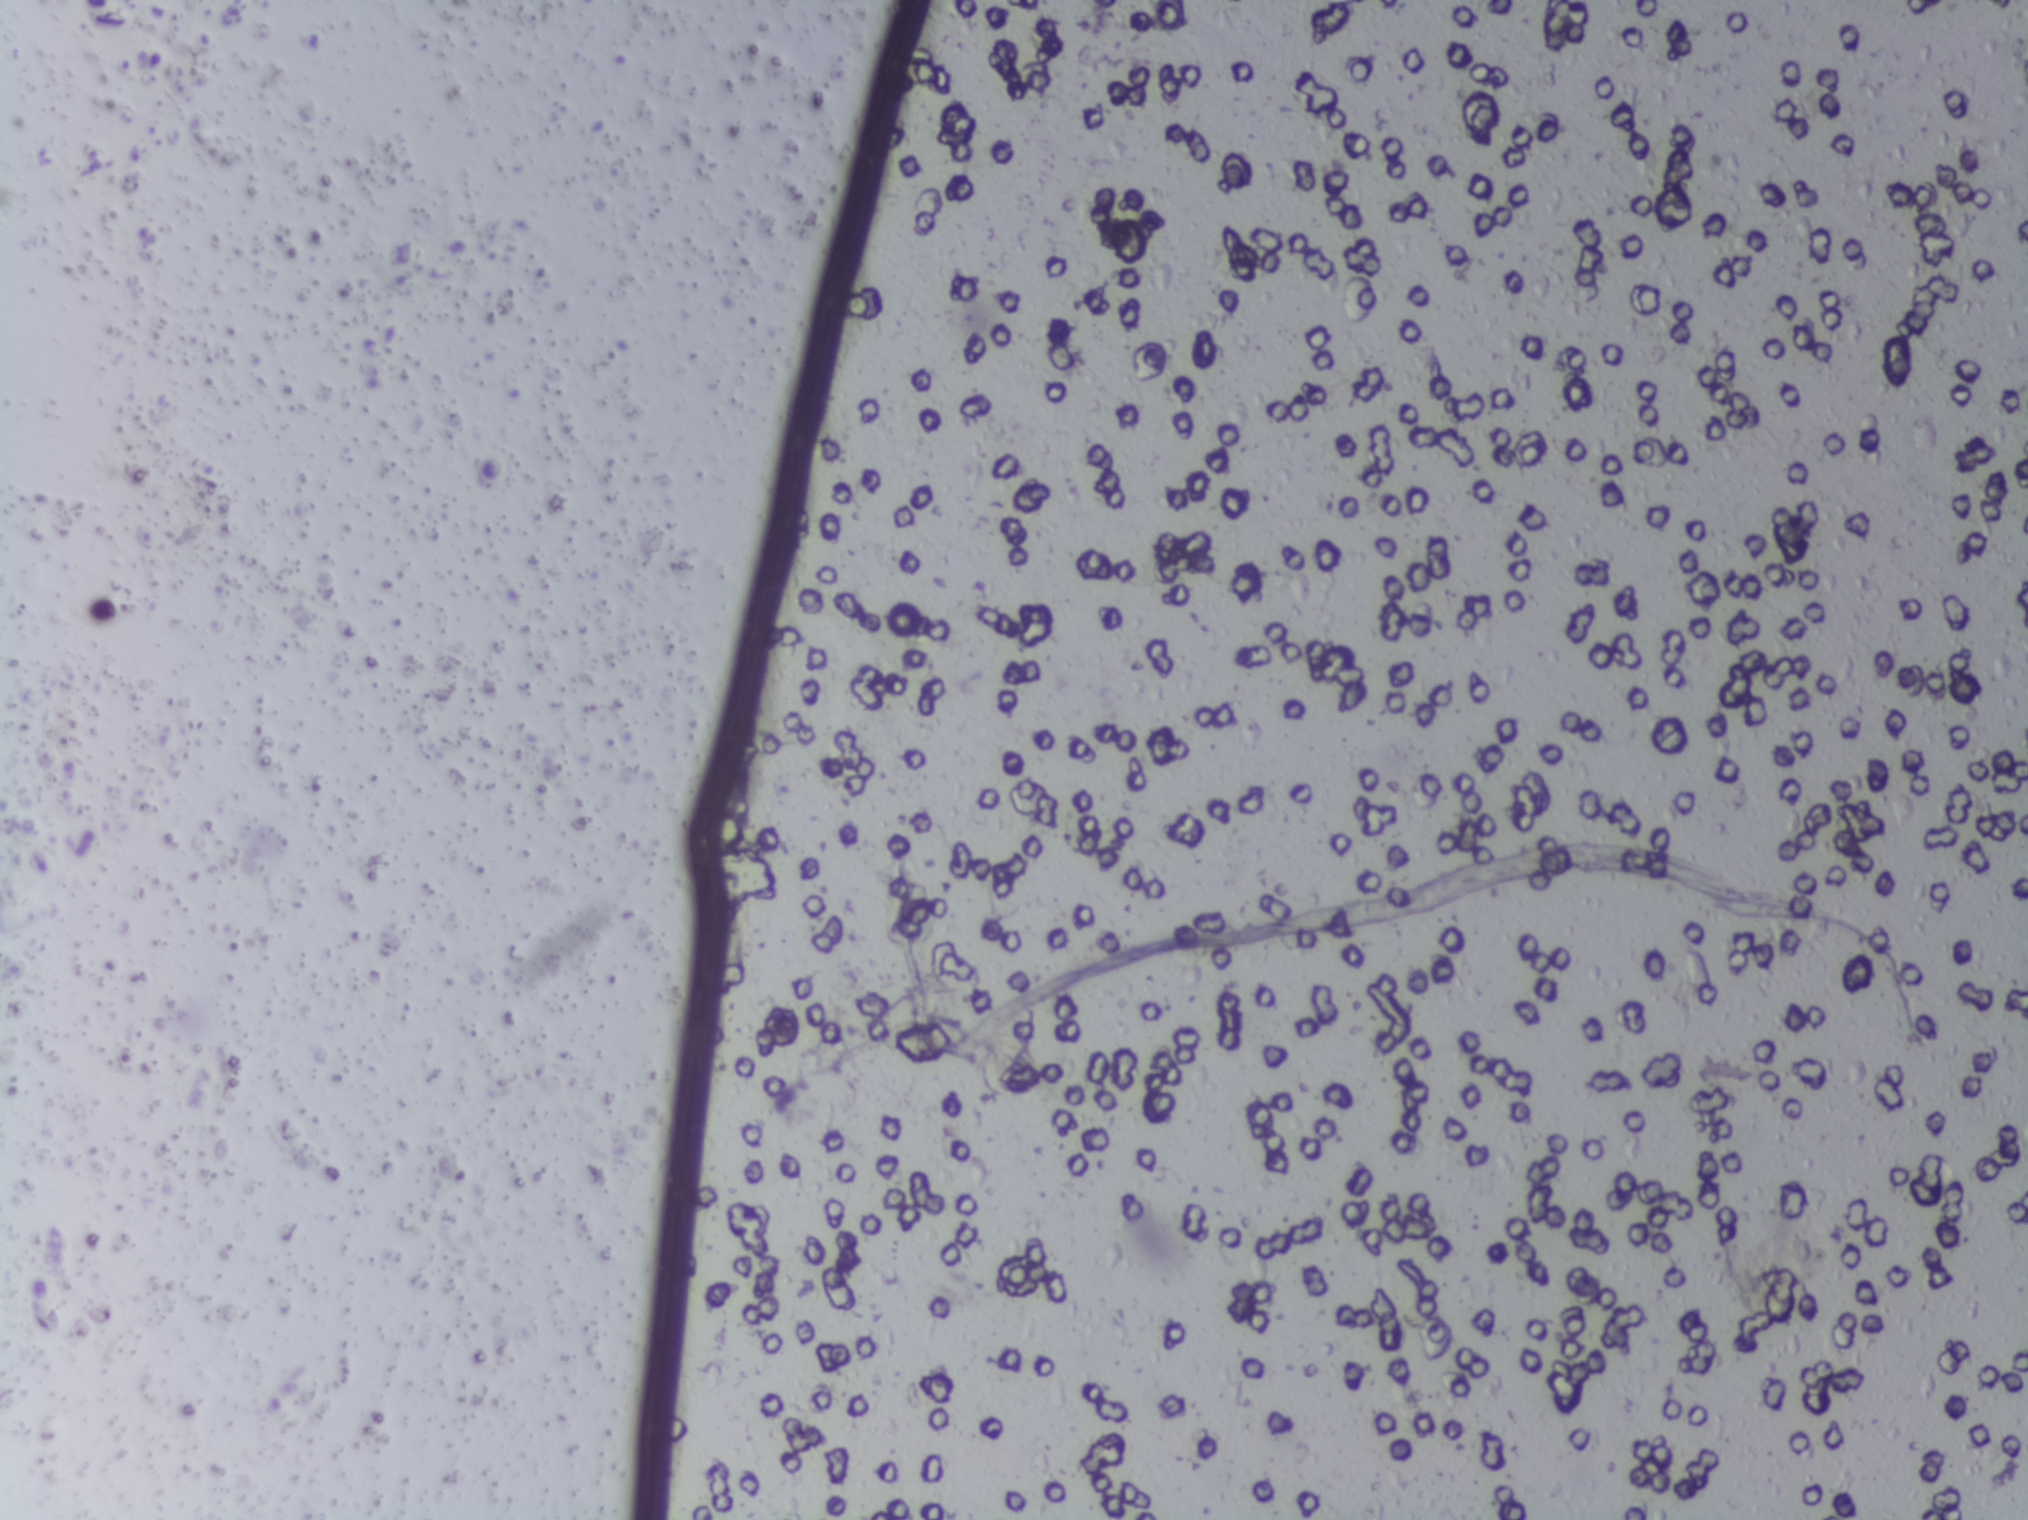
Urine filtration membrane under a 4× objective, photographed by an automated digital microscope.
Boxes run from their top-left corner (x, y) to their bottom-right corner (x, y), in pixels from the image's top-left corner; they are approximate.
No area of this image was outlined as a Schistosoma egg.